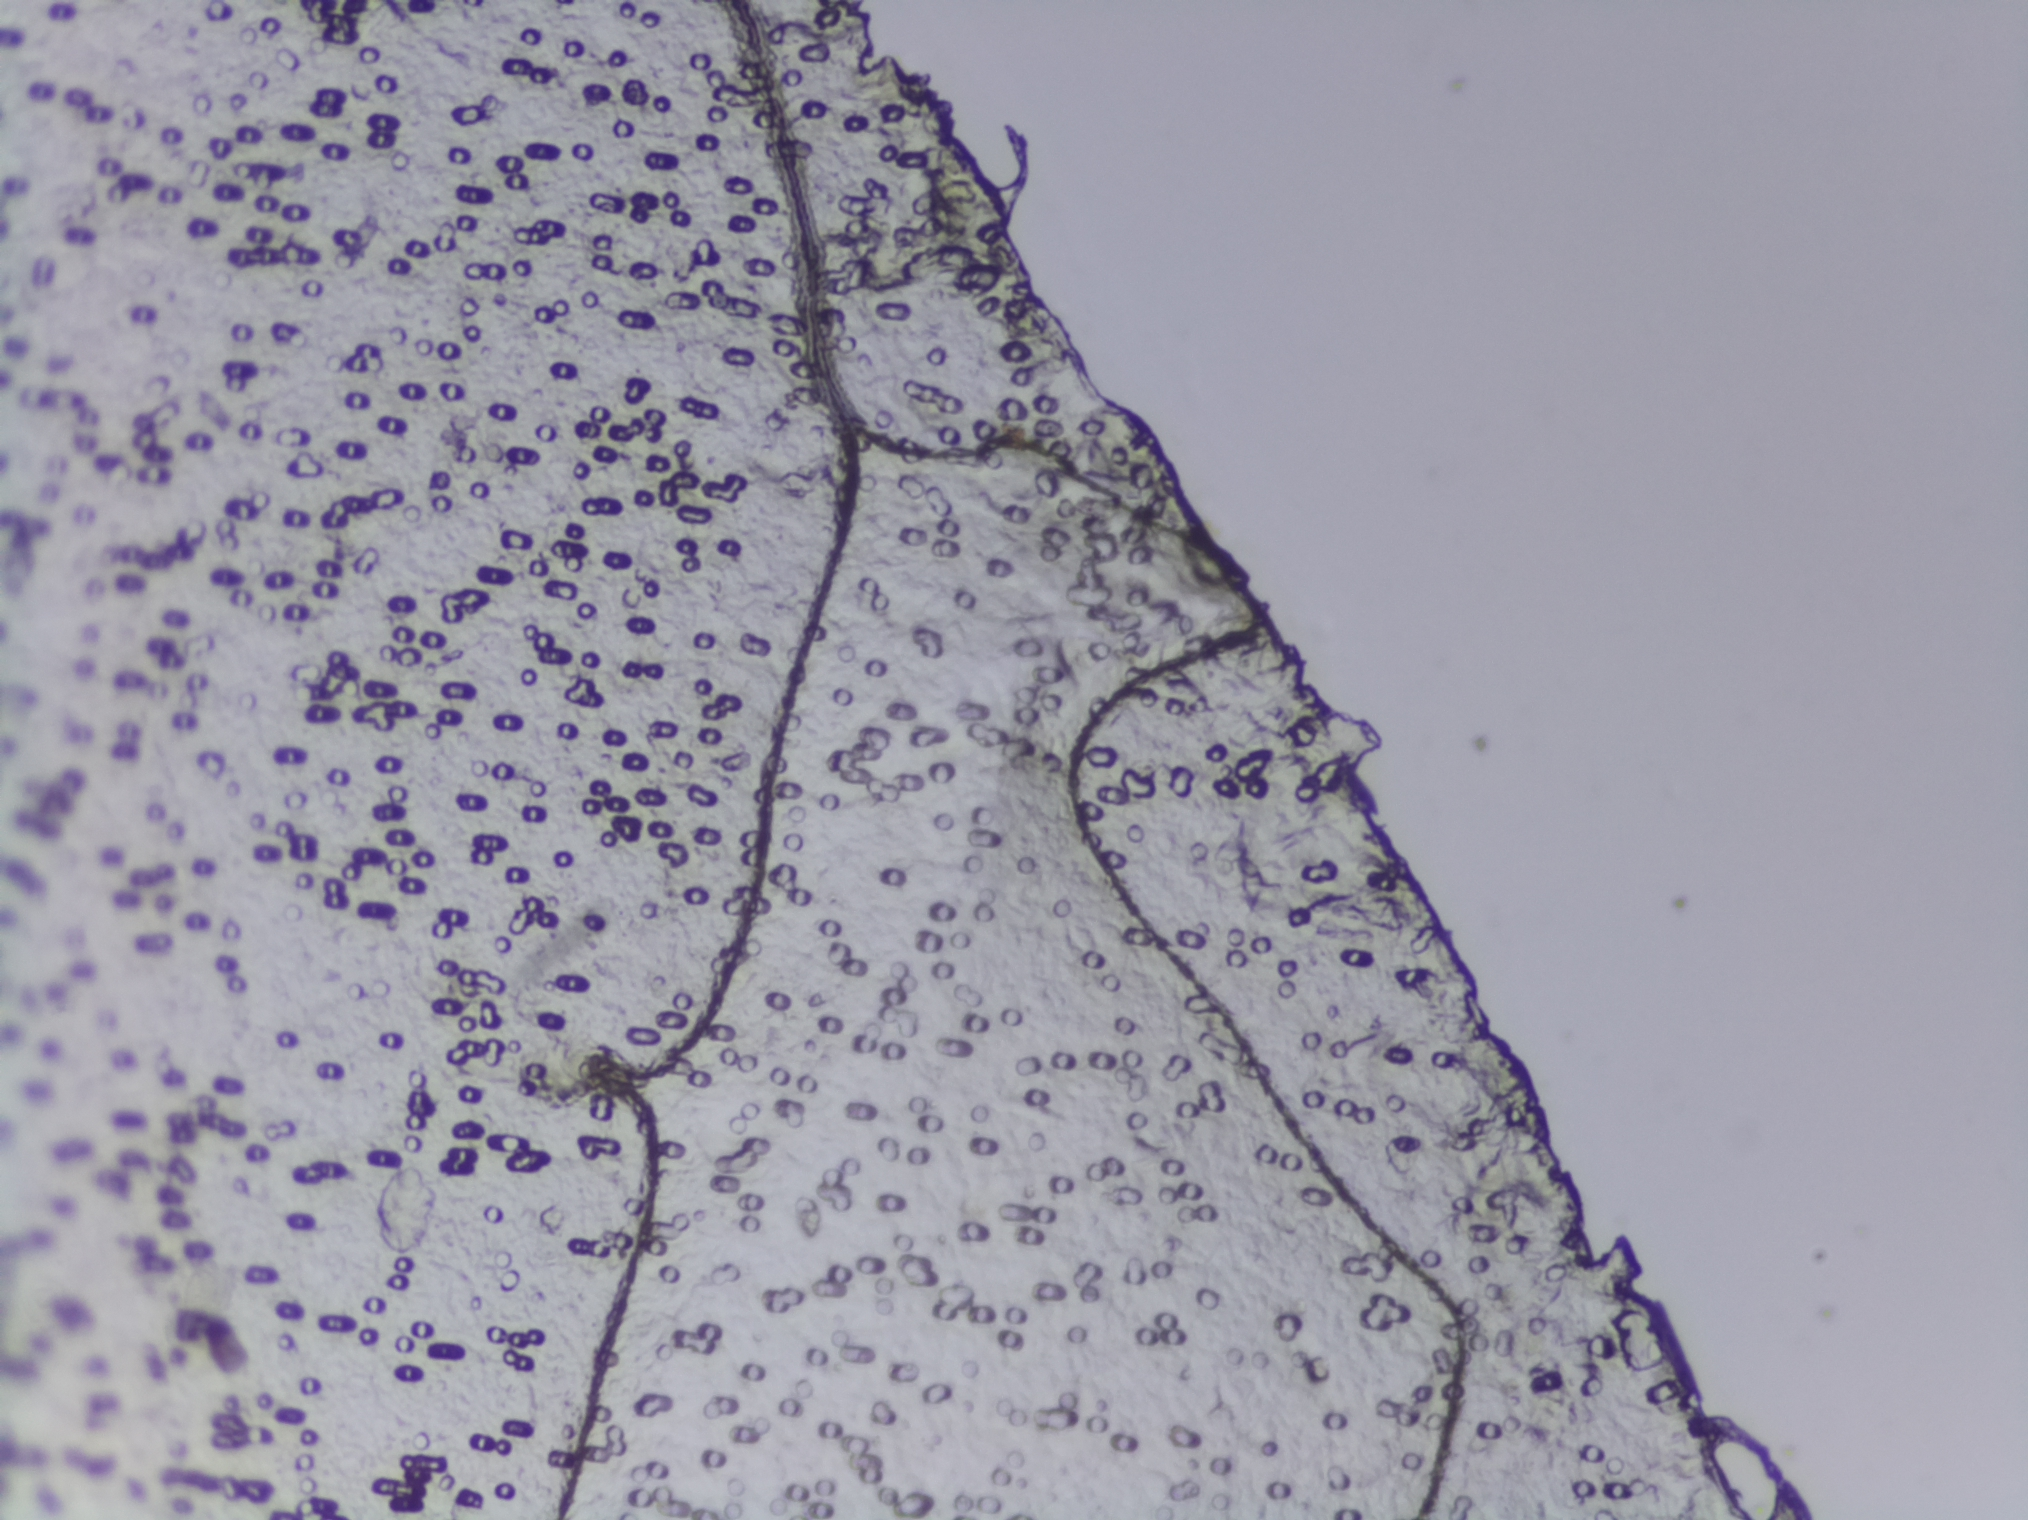
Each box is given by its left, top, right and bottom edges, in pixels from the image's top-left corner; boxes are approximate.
The expert annotation outlines no Schistosoma egg in this image.
Urine filtration membrane under a 4× objective, photographed by an automated digital microscope. The image covers about 1.5 × 1.1 mm of the membrane.